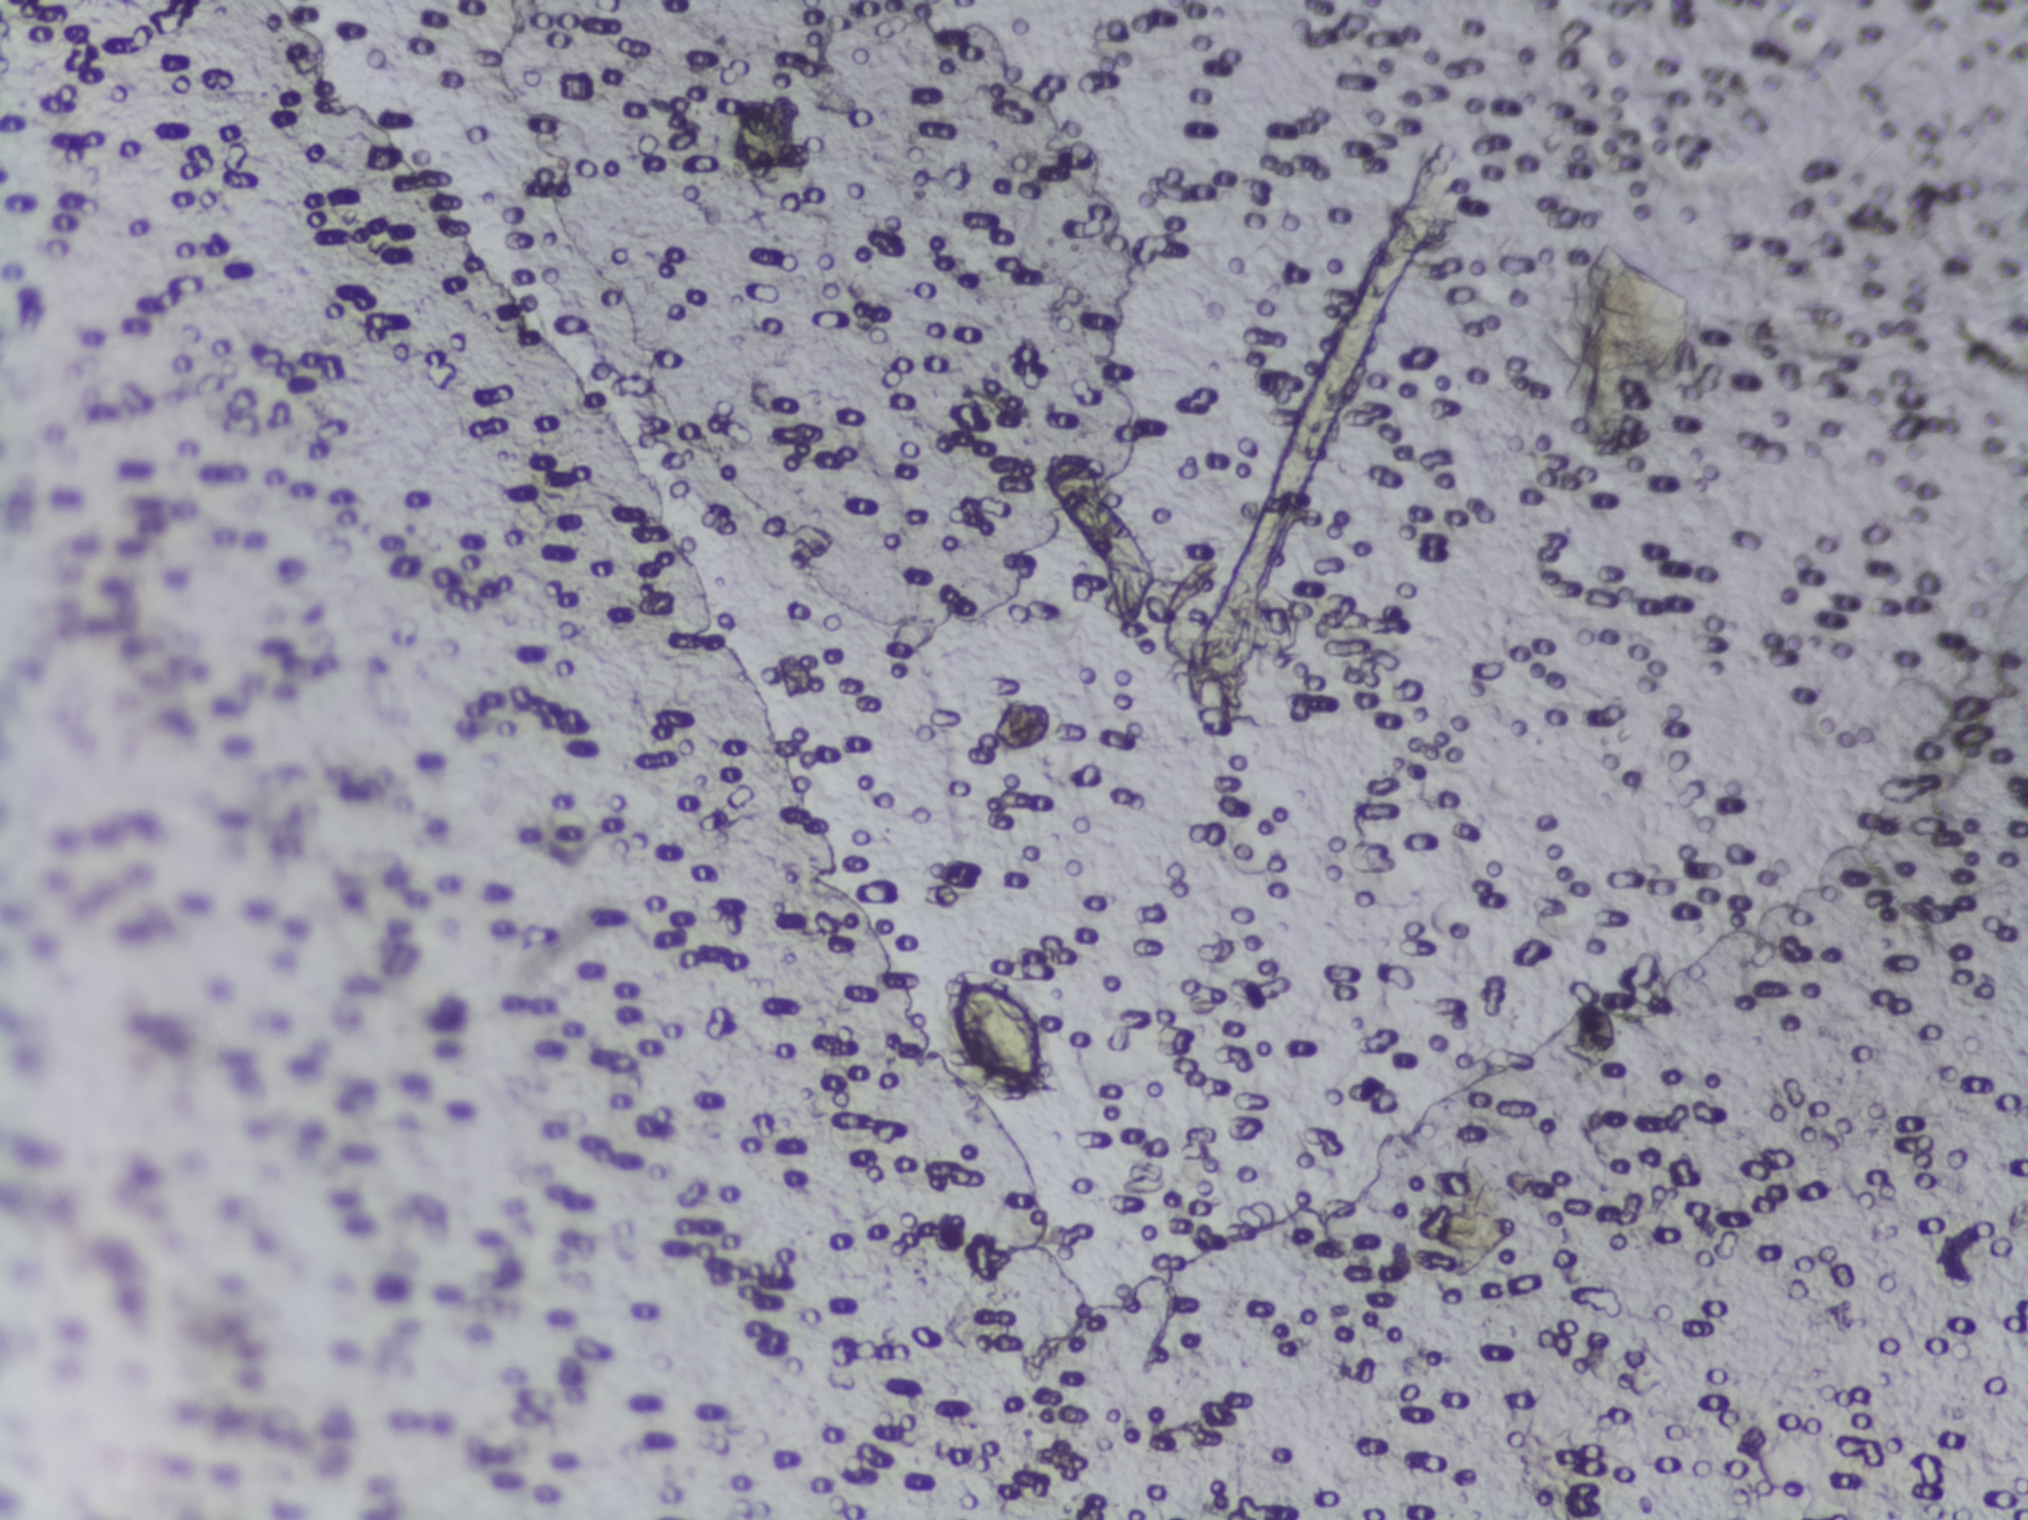
Photomicrograph of a urine filtration membrane, 4× objective.
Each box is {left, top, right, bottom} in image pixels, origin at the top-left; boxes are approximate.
Areas outlined as Schistosoma eggs:
1. {942, 969, 1051, 1099}
An outlined area can hold more than one egg.